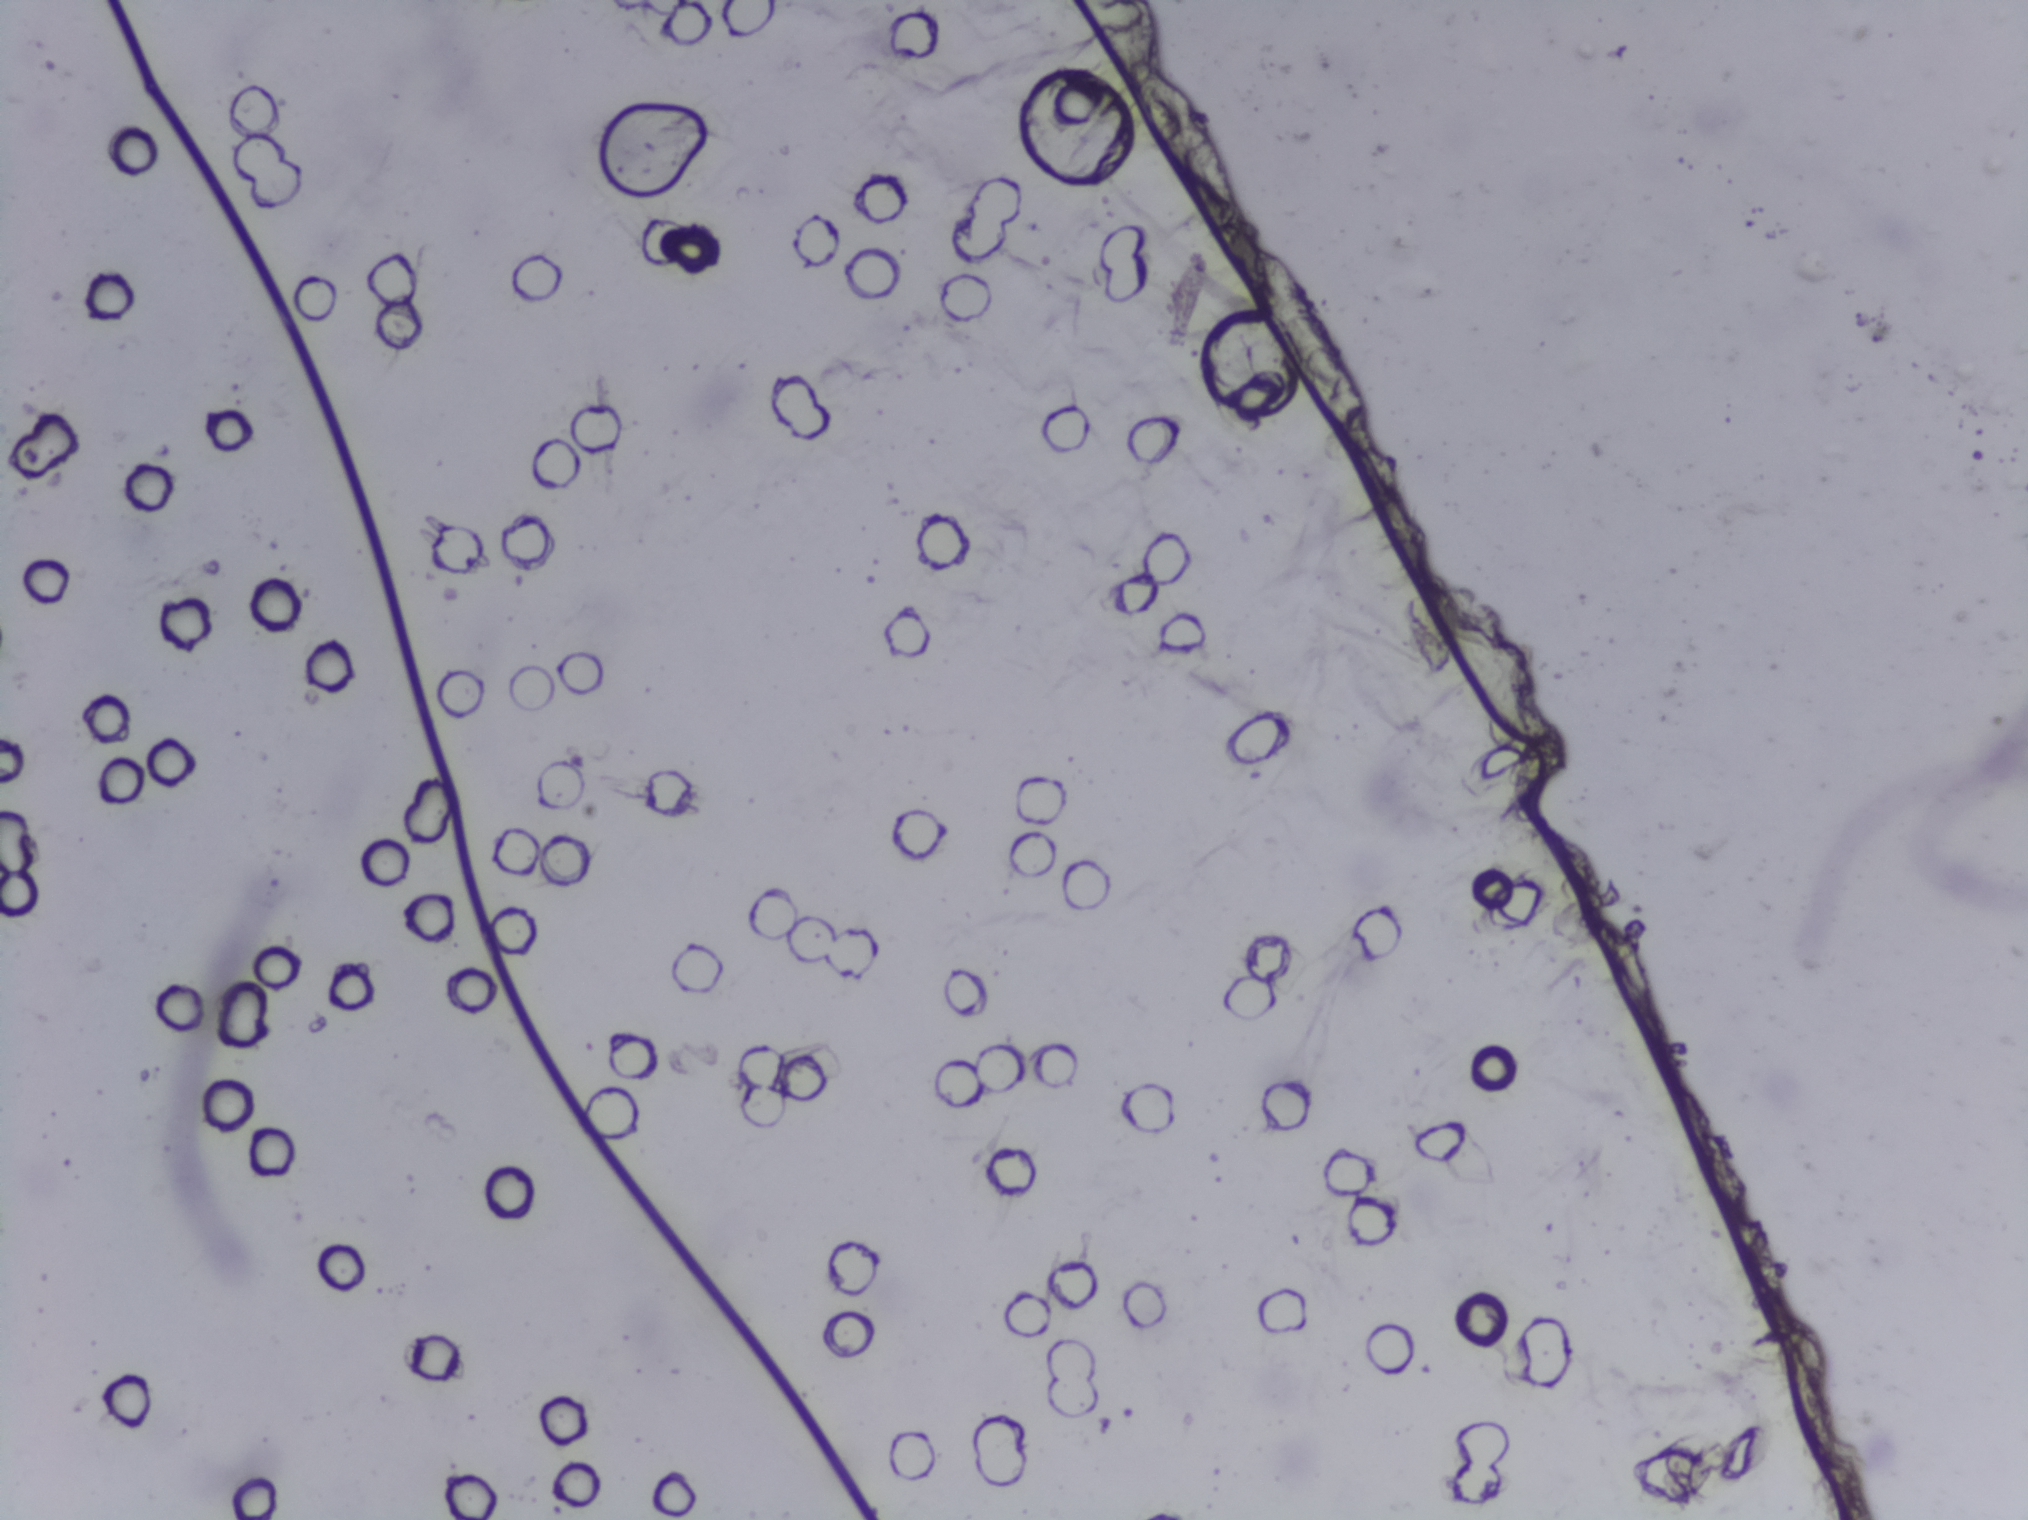
Photomicrograph of a urine filtration membrane, 4× objective.
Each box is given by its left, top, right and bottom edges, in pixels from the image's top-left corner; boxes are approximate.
No Schistosoma egg is outlined in this image's expert annotation.